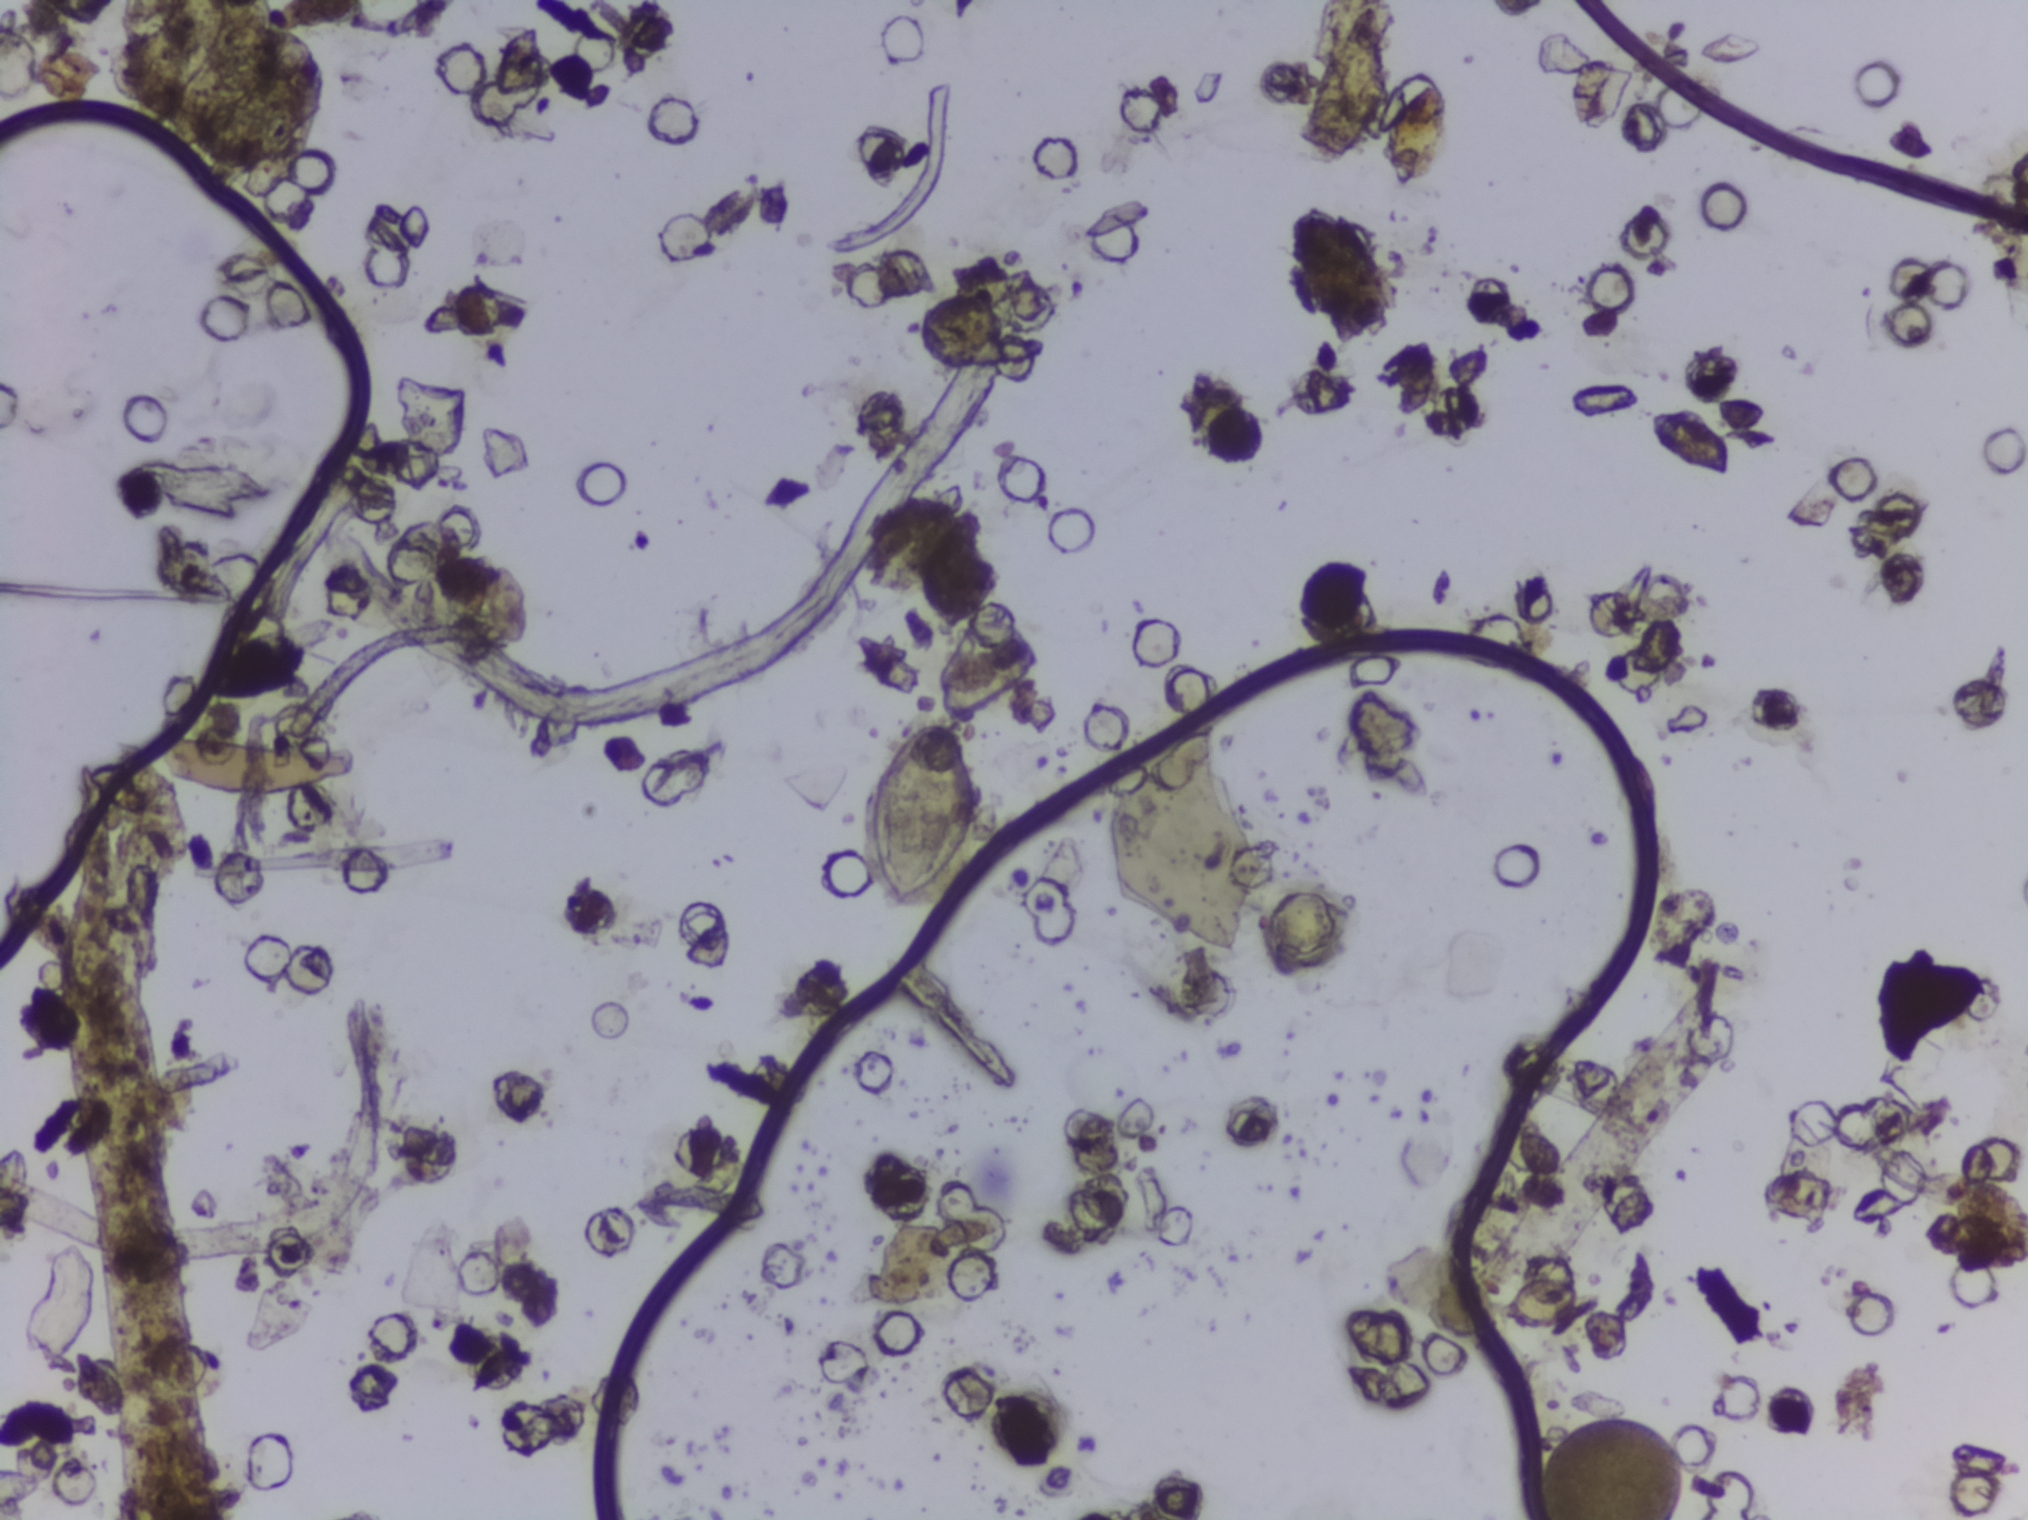
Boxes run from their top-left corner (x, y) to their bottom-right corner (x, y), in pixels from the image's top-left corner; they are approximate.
Findings: one area outlined as Schistosoma eggs. Location: (859, 721) to (981, 910). Marked pixels, not the box around them: about 0.5% of the image. Eggs that touch can end up inside the same outlined area.
Urine filtration membrane under a 4× objective, photographed by an automated digital microscope. The field of view is about 1.5 mm × 1.1 mm.